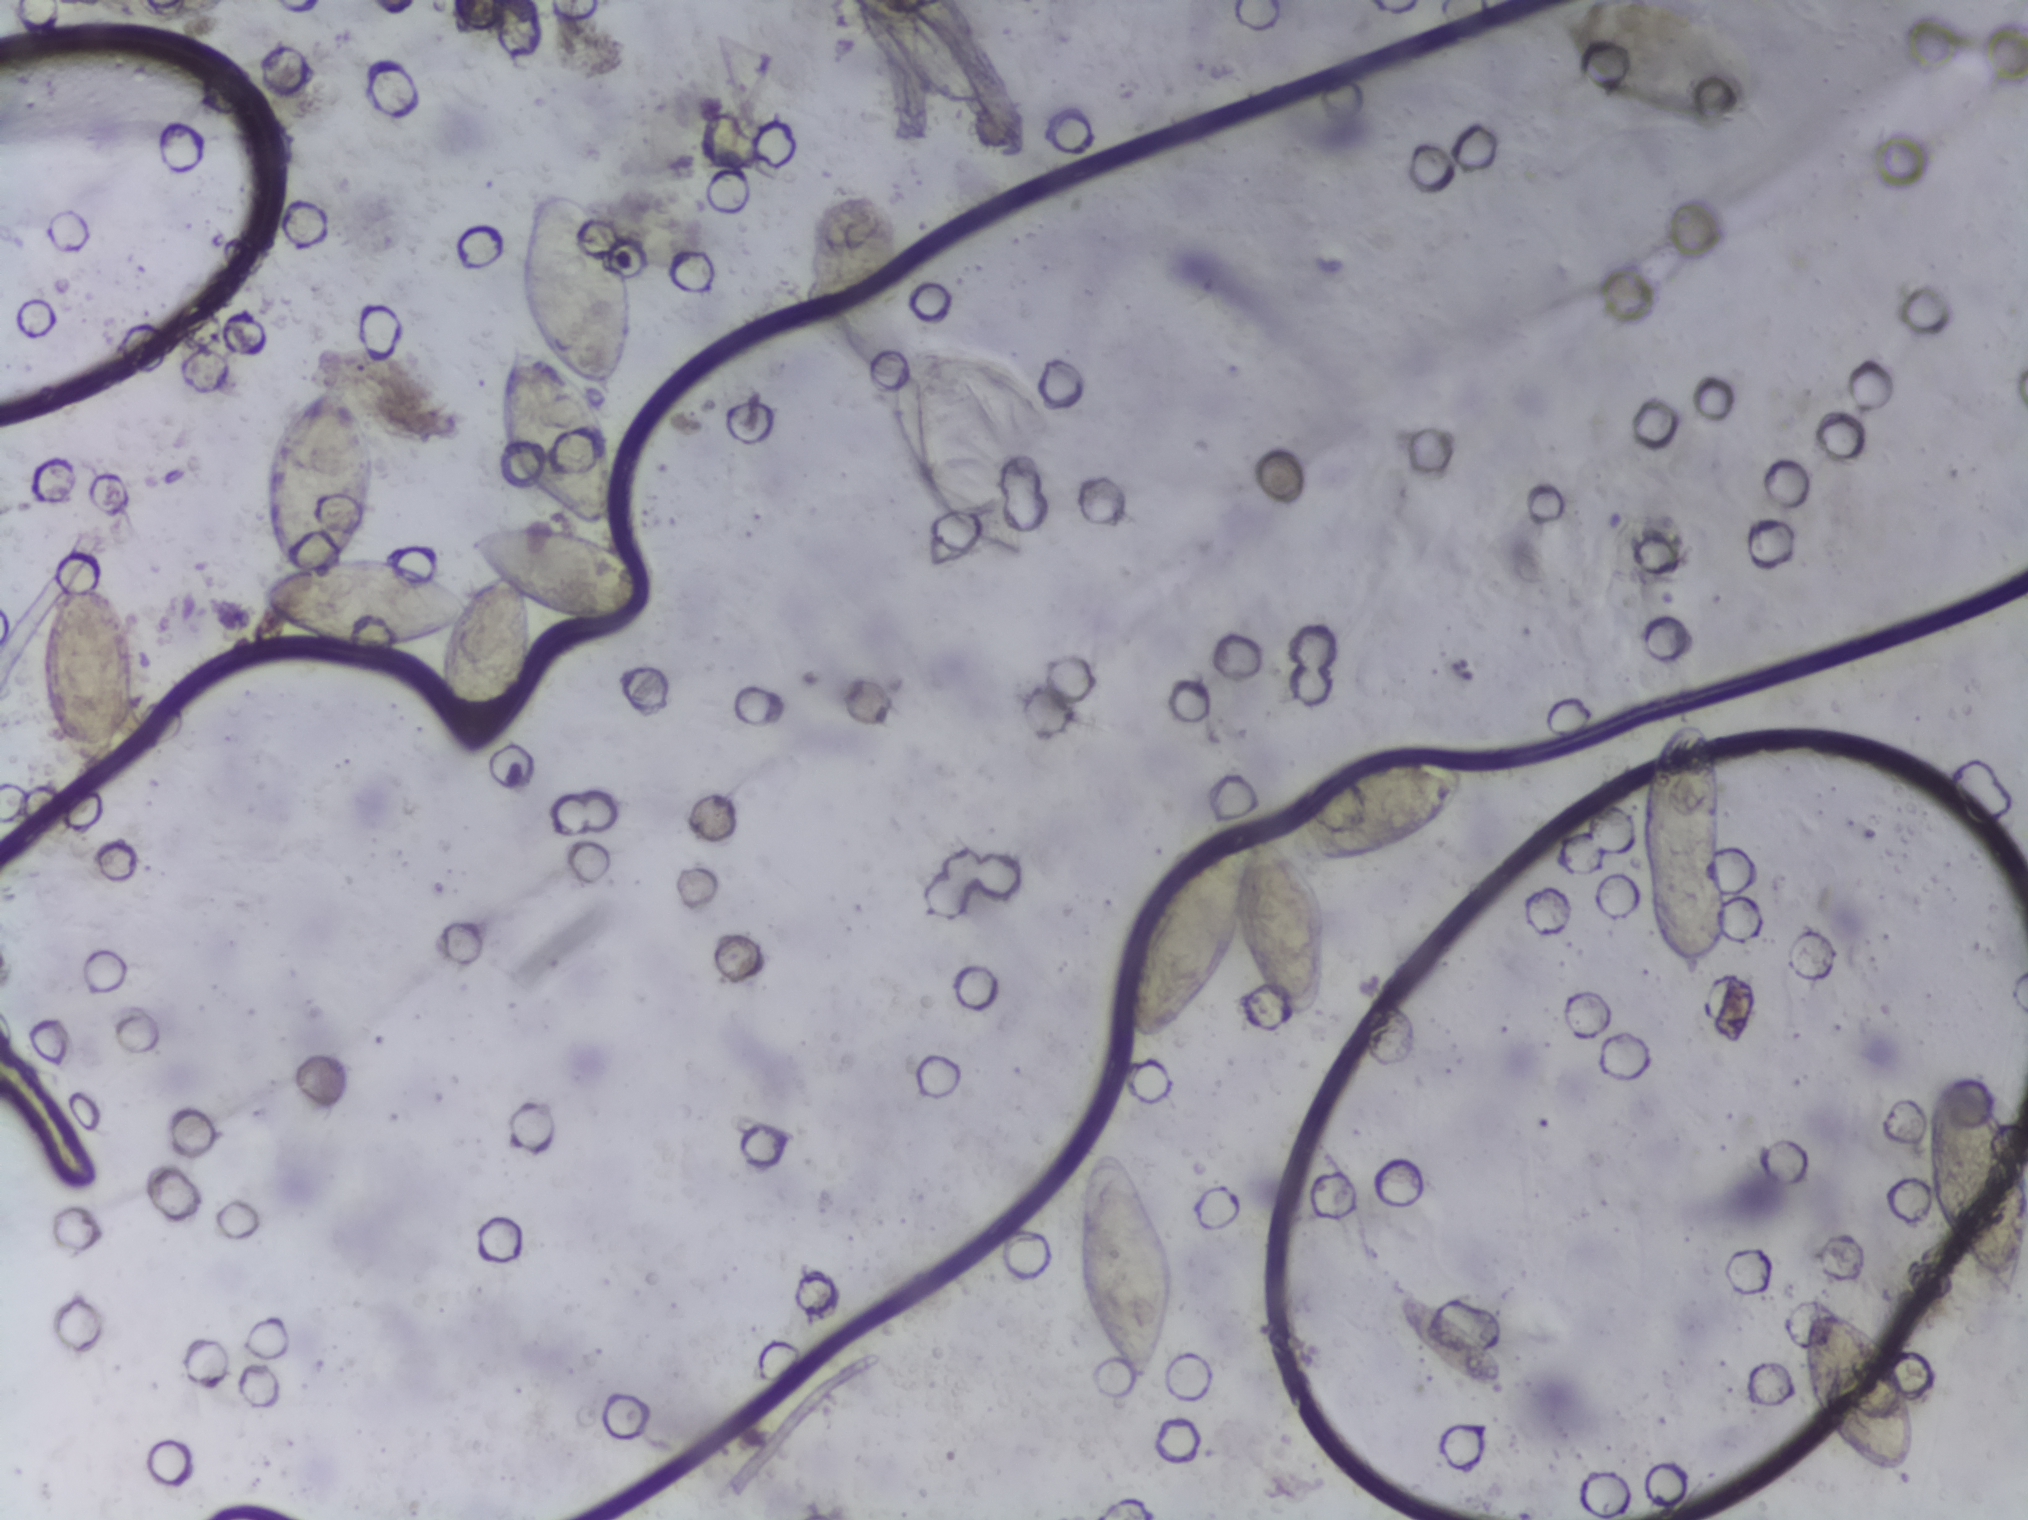
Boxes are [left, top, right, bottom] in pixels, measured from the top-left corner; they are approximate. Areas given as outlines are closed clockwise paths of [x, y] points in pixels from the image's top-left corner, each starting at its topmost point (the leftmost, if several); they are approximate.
Outlined Schistosoma egg areas, left to right:
1. box [34, 563, 136, 772]
2. outline [542, 185], [596, 201], [623, 240], [634, 305], [628, 359], [616, 394], [594, 392], [618, 448], [626, 514], [618, 524], [585, 528], [621, 535], [649, 558], [662, 605], [624, 631], [581, 629], [535, 607], [534, 696], [499, 749], [468, 762], [446, 746], [433, 704], [440, 639], [367, 652], [297, 628], [259, 597], [258, 588], [284, 569], [263, 519], [263, 465], [276, 435], [336, 369], [372, 418], [377, 458], [369, 511], [342, 552], [402, 552], [470, 591], [492, 578], [463, 543], [467, 536], [507, 522], [571, 523], [519, 484], [495, 419], [512, 339], [536, 340], [522, 311], [519, 250], [530, 198] (eggs clustered together)
3. box [1072, 1146, 1177, 1391]
4. outline [1426, 750], [1453, 752], [1473, 768], [1469, 793], [1440, 829], [1409, 849], [1309, 864], [1322, 881], [1329, 913], [1329, 989], [1317, 1015], [1296, 1021], [1264, 1001], [1241, 954], [1197, 1017], [1152, 1039], [1124, 1033], [1128, 946], [1155, 882], [1180, 850], [1228, 822], [1261, 822], [1289, 839], [1298, 806], [1340, 766], [1366, 756]
5. box [1642, 712, 1729, 983]
6. box [1800, 1293, 1917, 1478]
7. box [1922, 1070, 2027, 1303] (reaching the right edge of the frame)
A single outlined area may contain several eggs.
Microscope photograph (4× objective) of a membrane that a urine sample was filtered through.